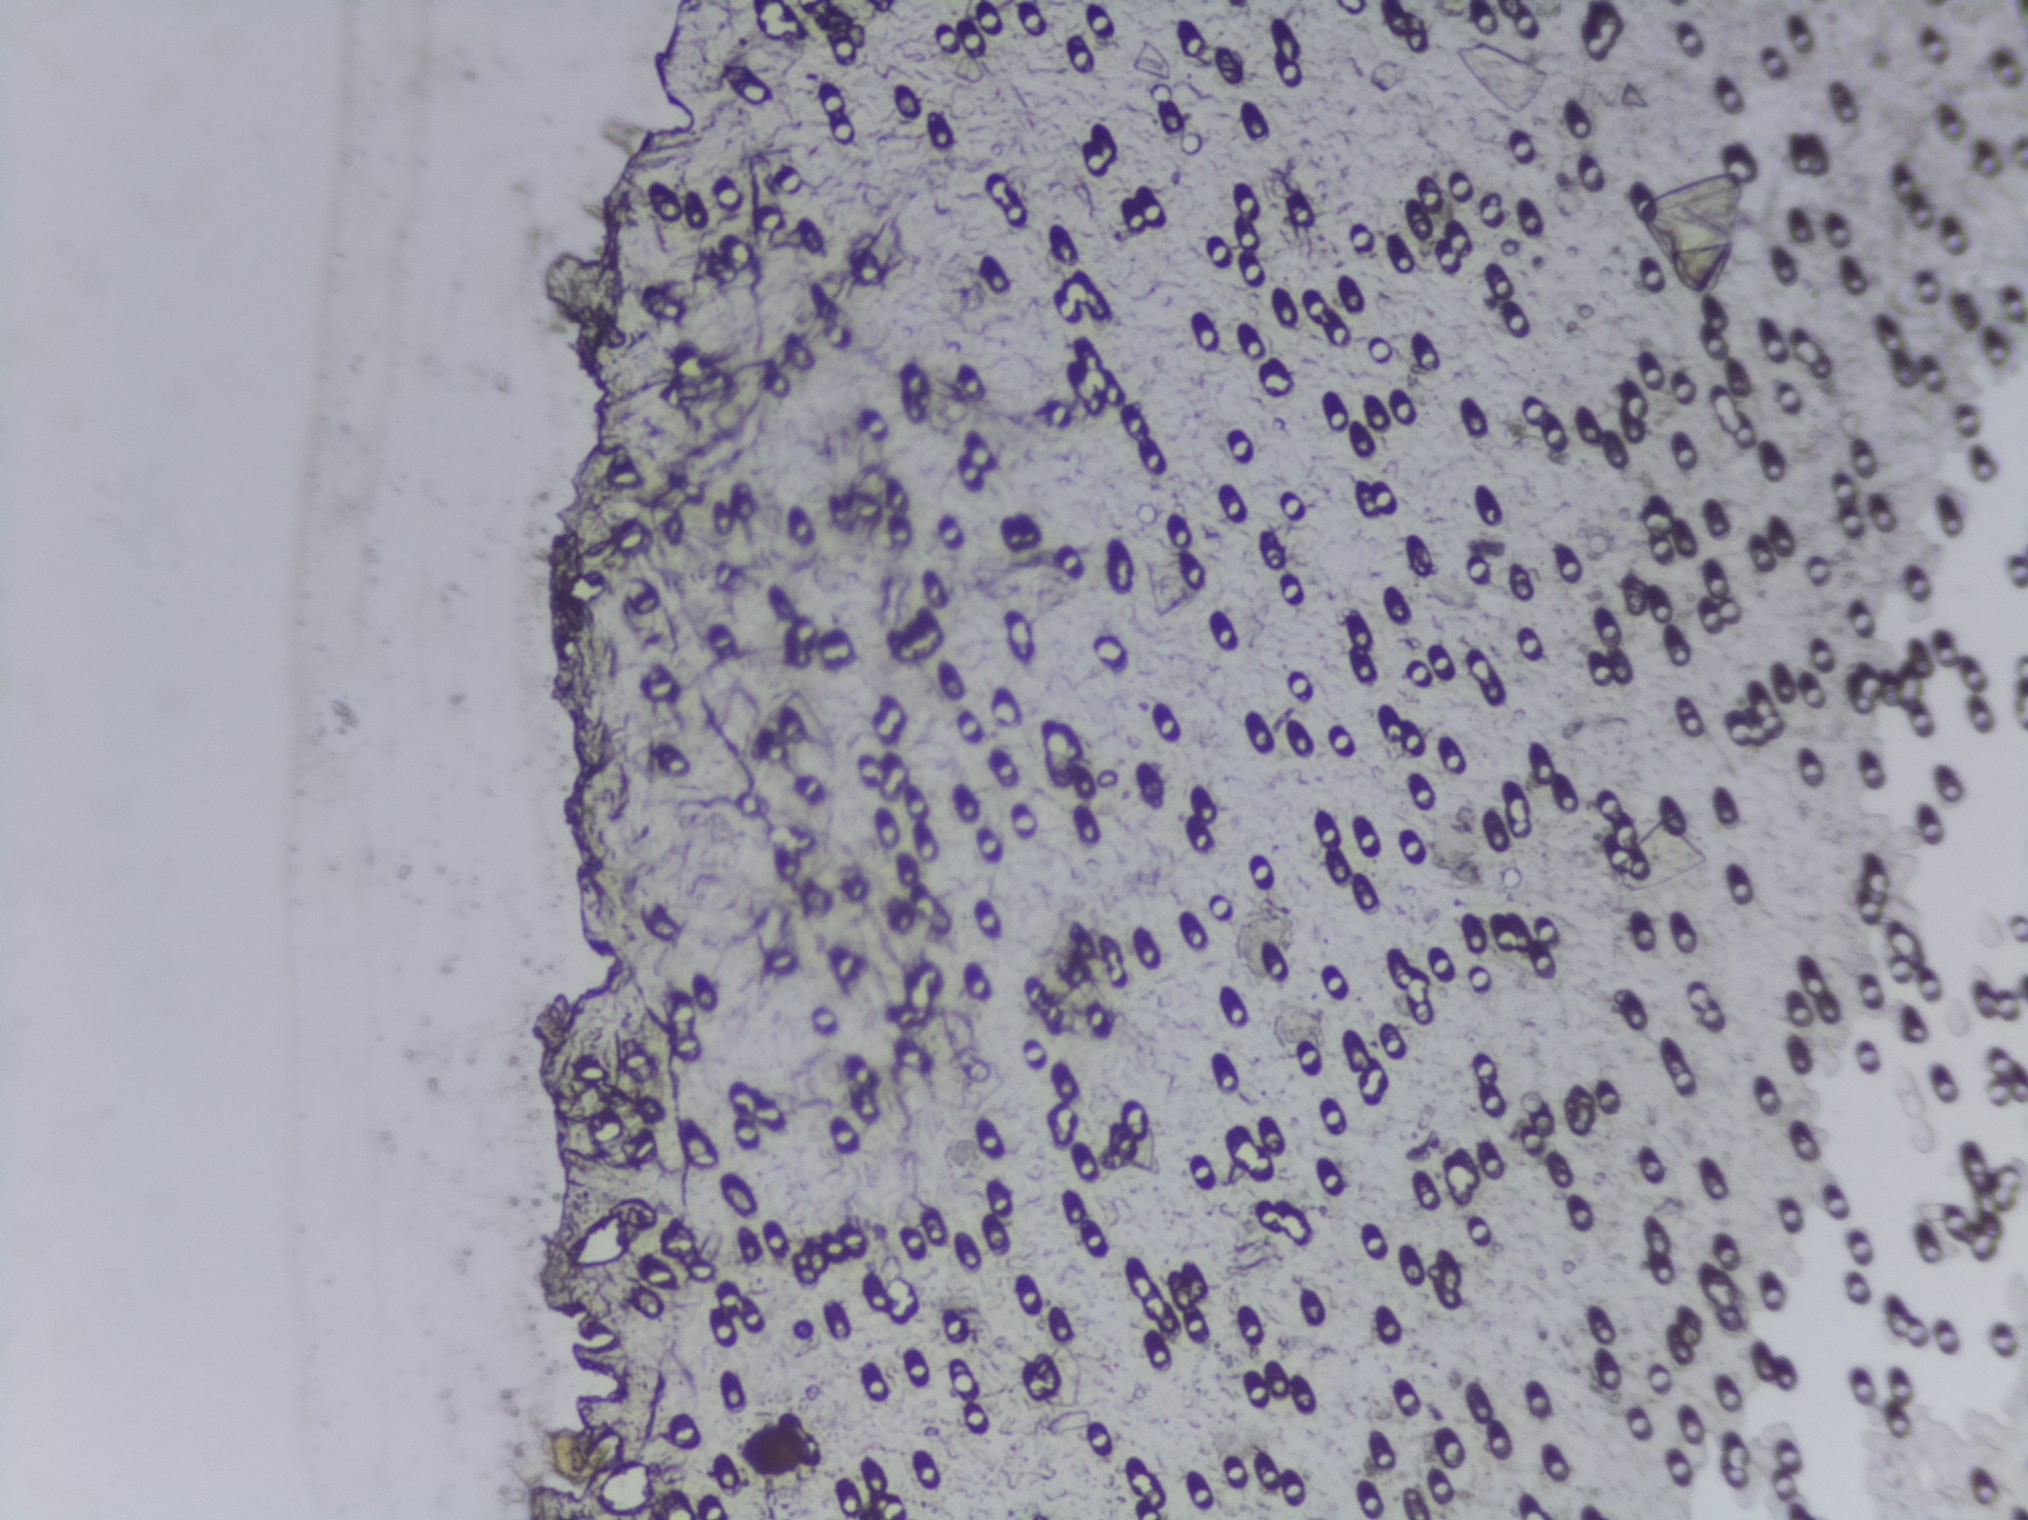
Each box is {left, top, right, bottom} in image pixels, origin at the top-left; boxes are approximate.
The expert annotation marks no Schistosoma egg in this field of view.
Photomicrograph of a urine filtration membrane, 4× objective.